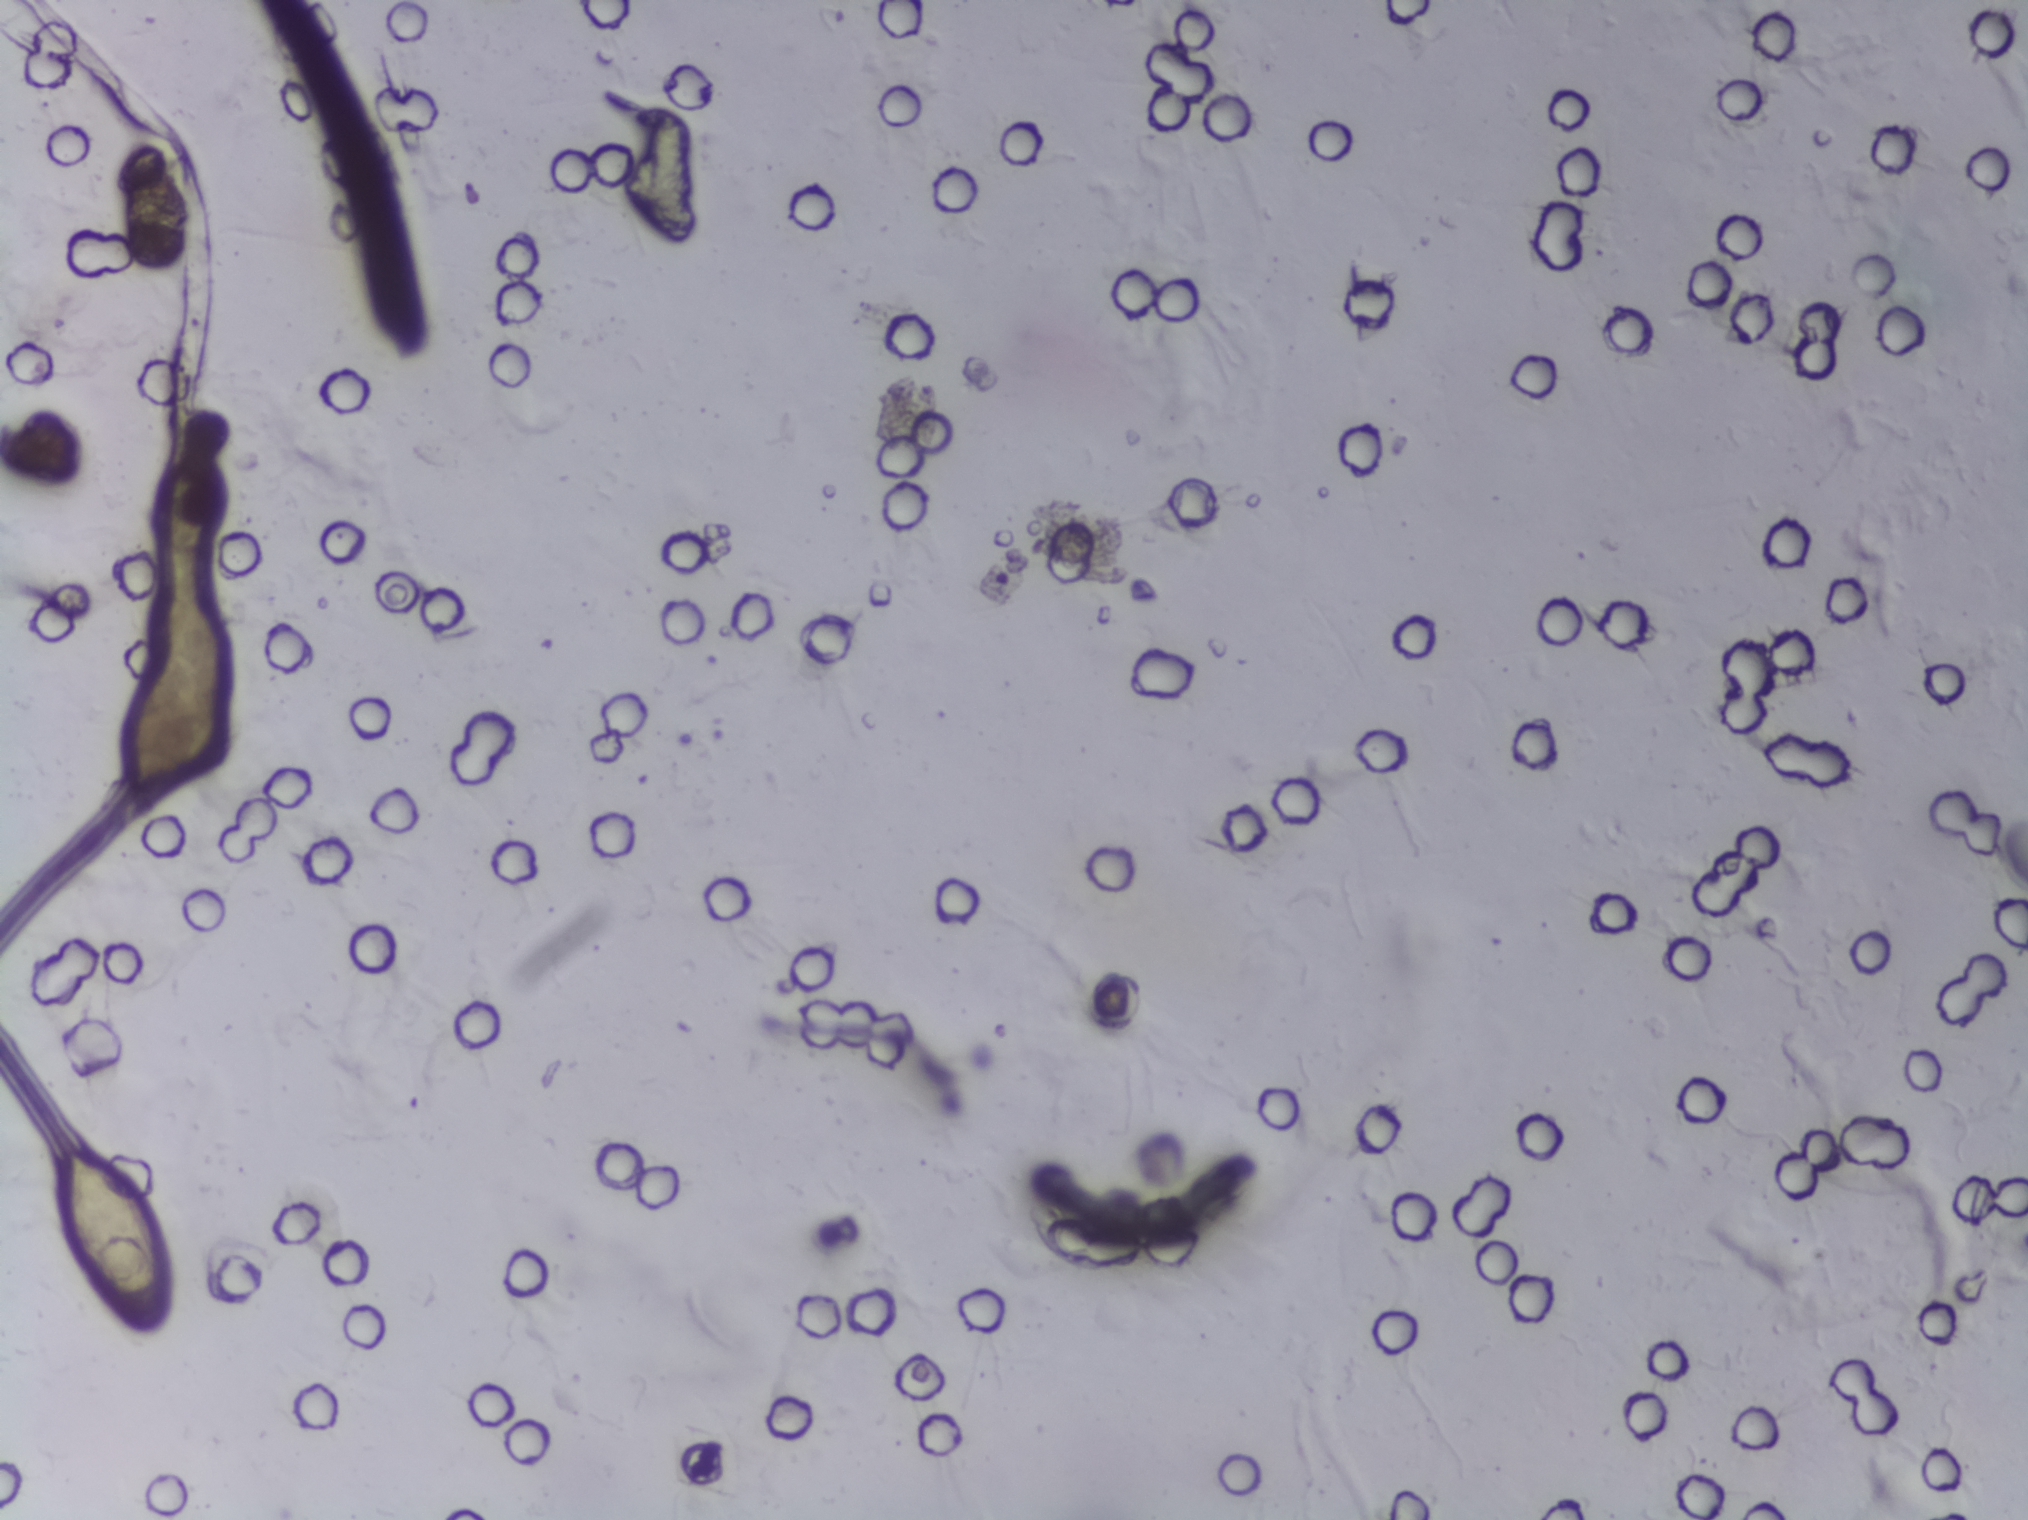
One field of view of a urine filter membrane, 4× objective, 2028 × 1520 pixels.
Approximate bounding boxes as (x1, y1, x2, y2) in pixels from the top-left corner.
Schistosoma eggs, outlined areas: (58, 1146, 168, 1330). A single outlined area may contain several eggs.